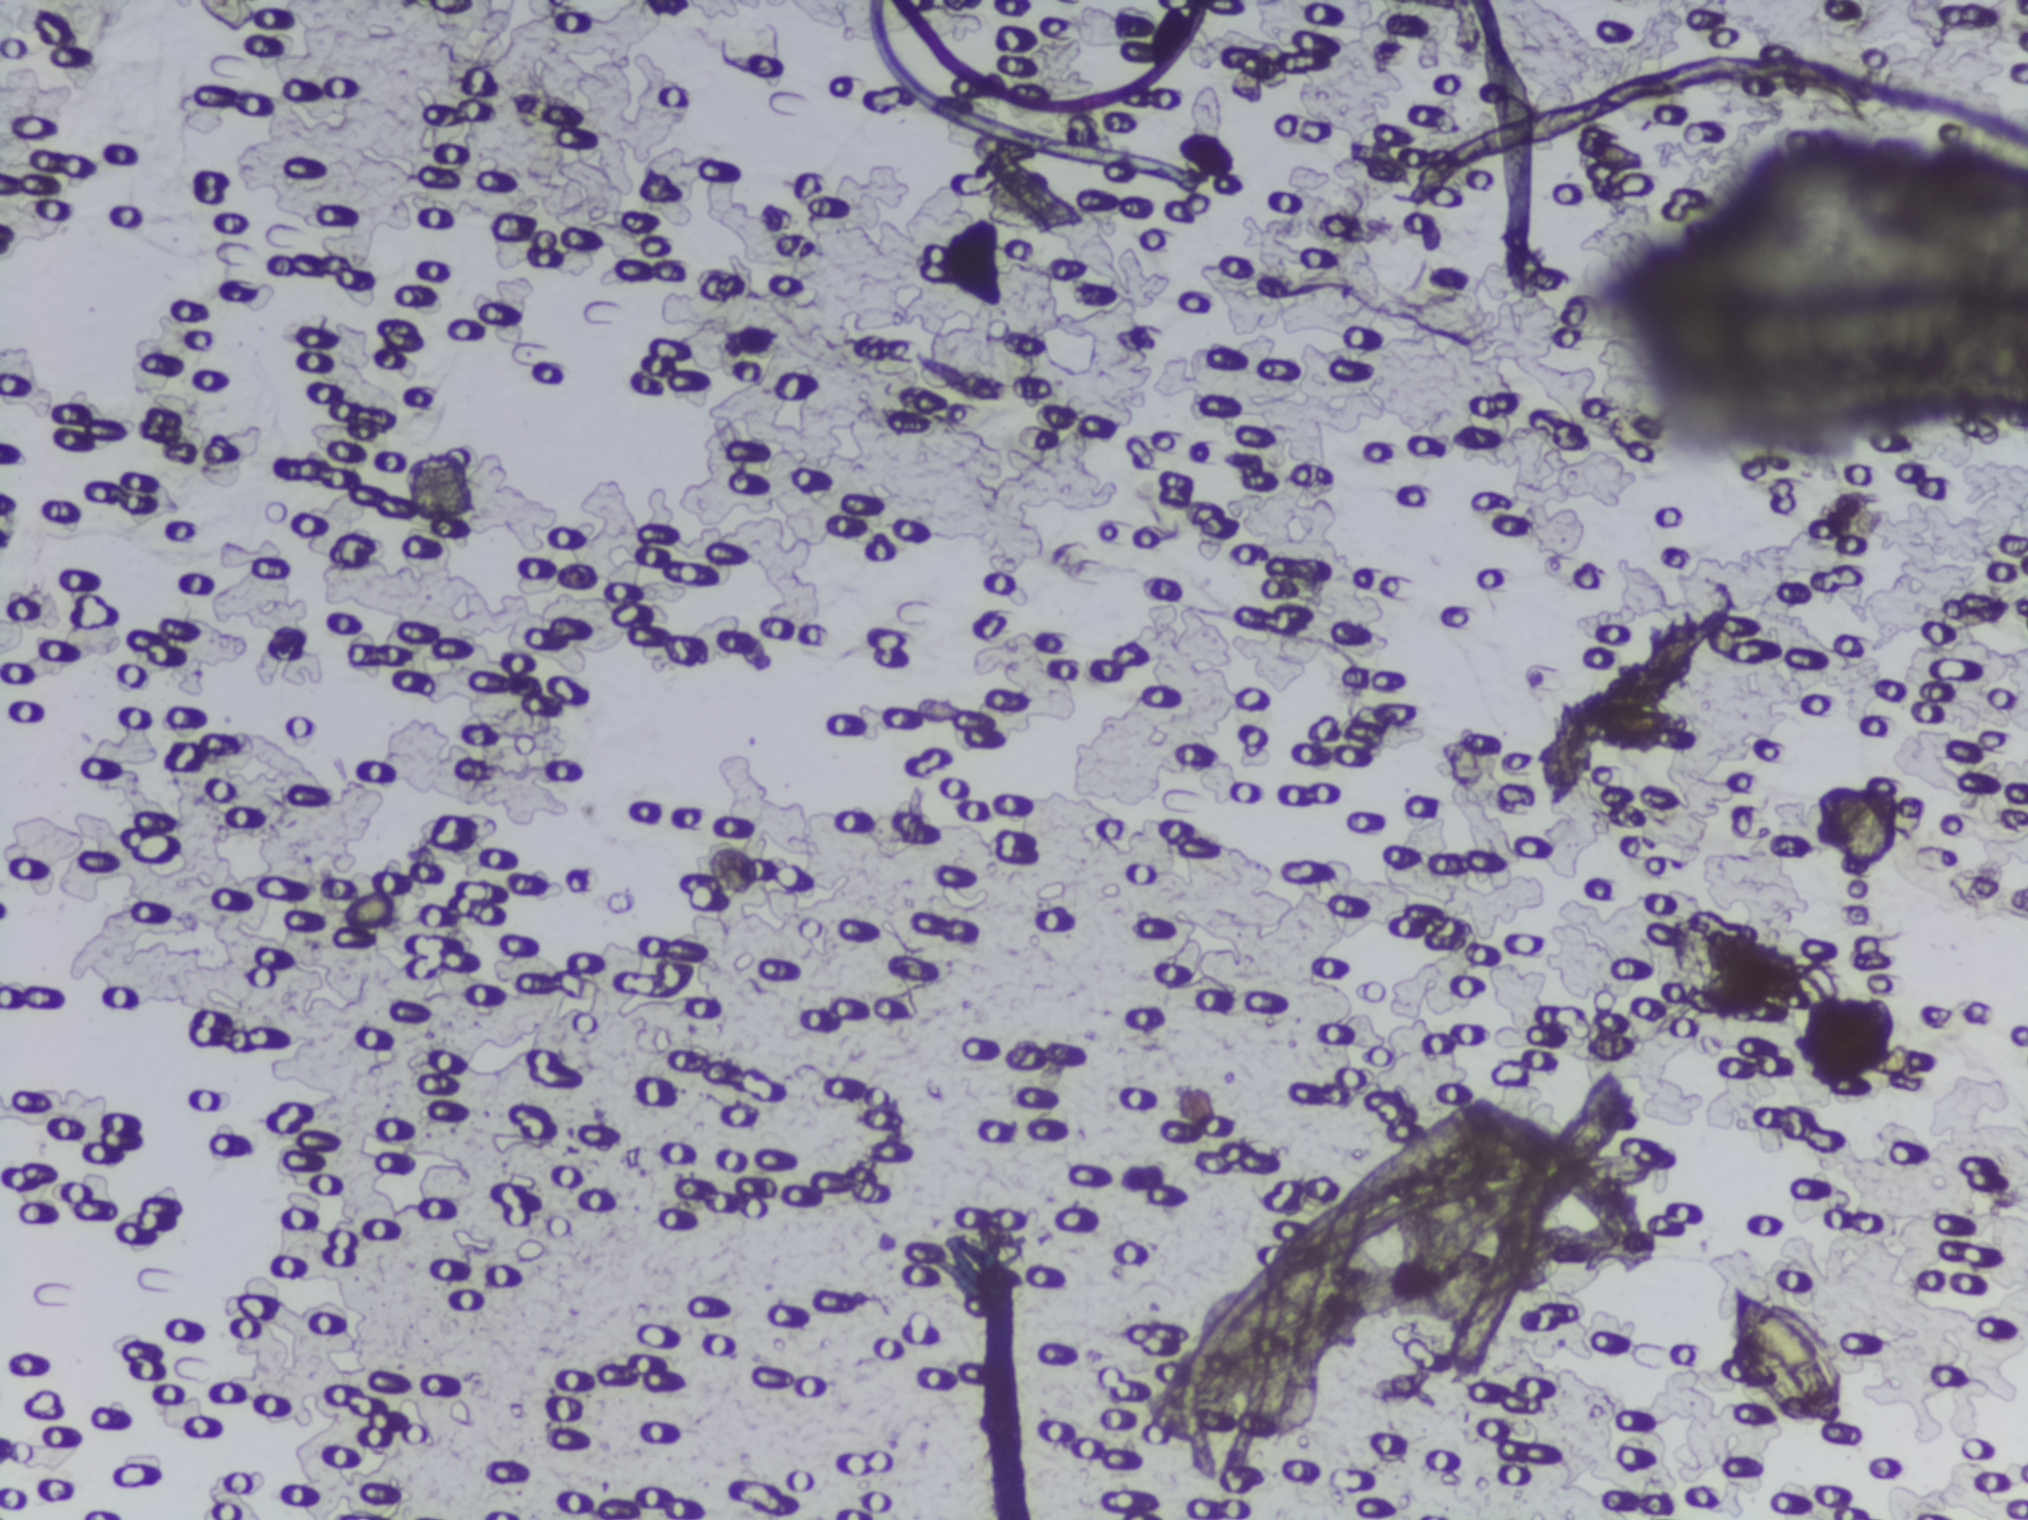
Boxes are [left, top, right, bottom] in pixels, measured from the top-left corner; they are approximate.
The expert annotation outlines Schistosoma eggs at [1716, 1273, 1869, 1437]. About 0.6% of the image's pixels are marked (the marked pixels themselves, not the box around them). Eggs that touch can end up inside the same outlined area.
One field of view of a urine filter membrane, 4× objective, 2028 × 1520 pixels.